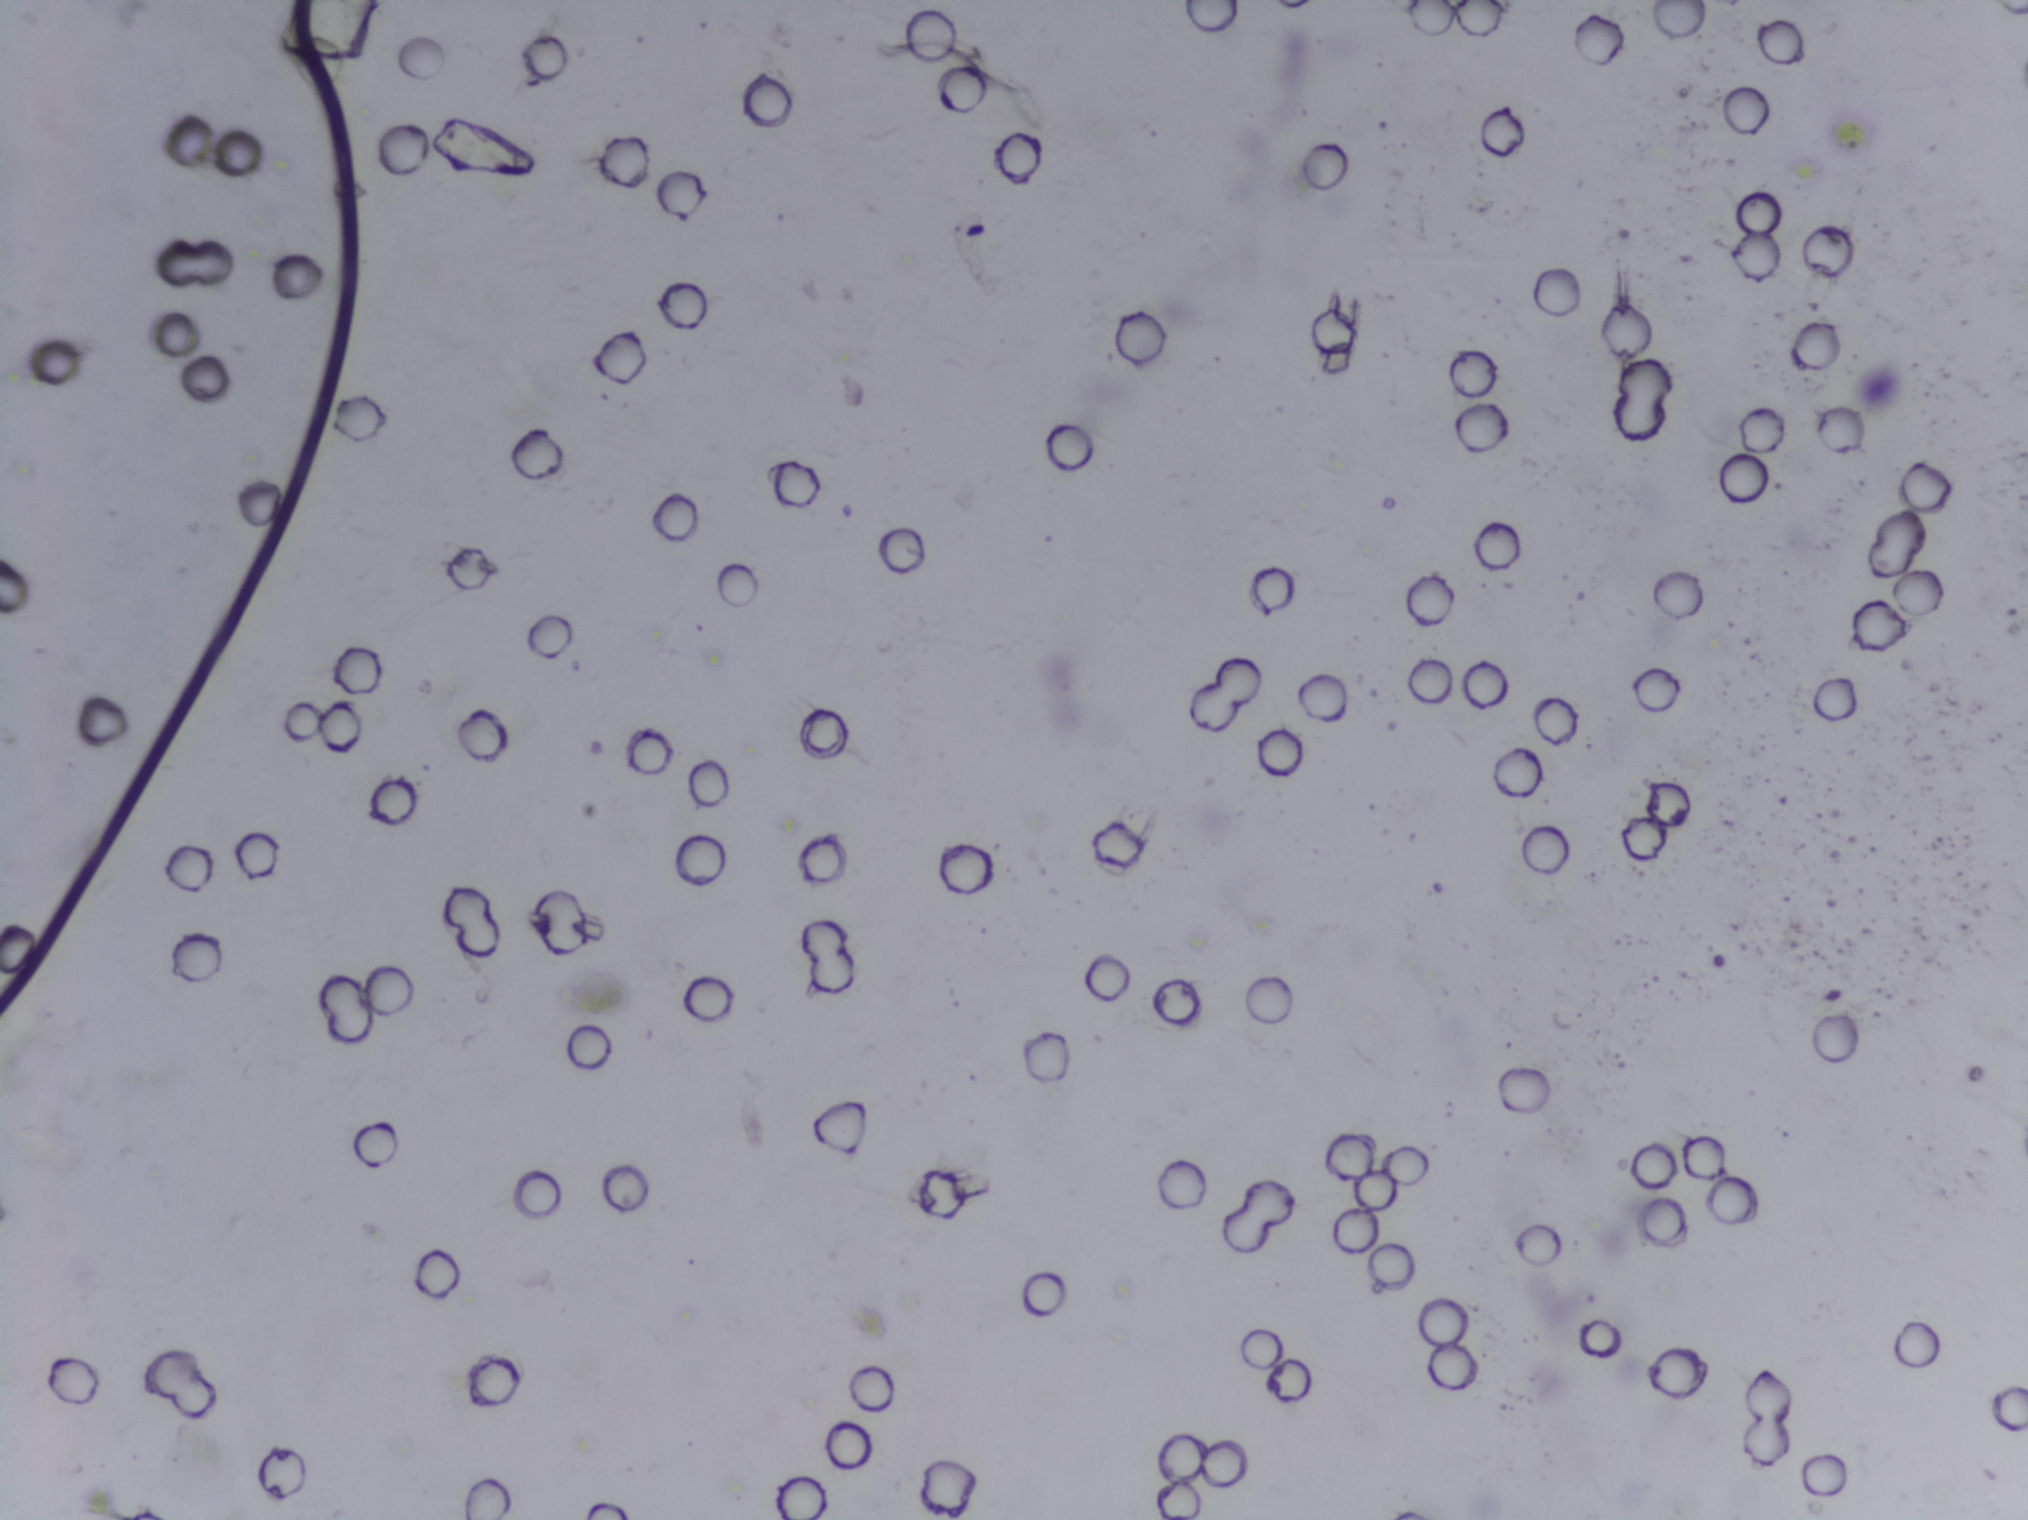
Urine filtration membrane under a 4× objective, photographed by an automated digital microscope.
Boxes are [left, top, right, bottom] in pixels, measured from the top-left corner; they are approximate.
No area of this image was outlined as a Schistosoma egg.